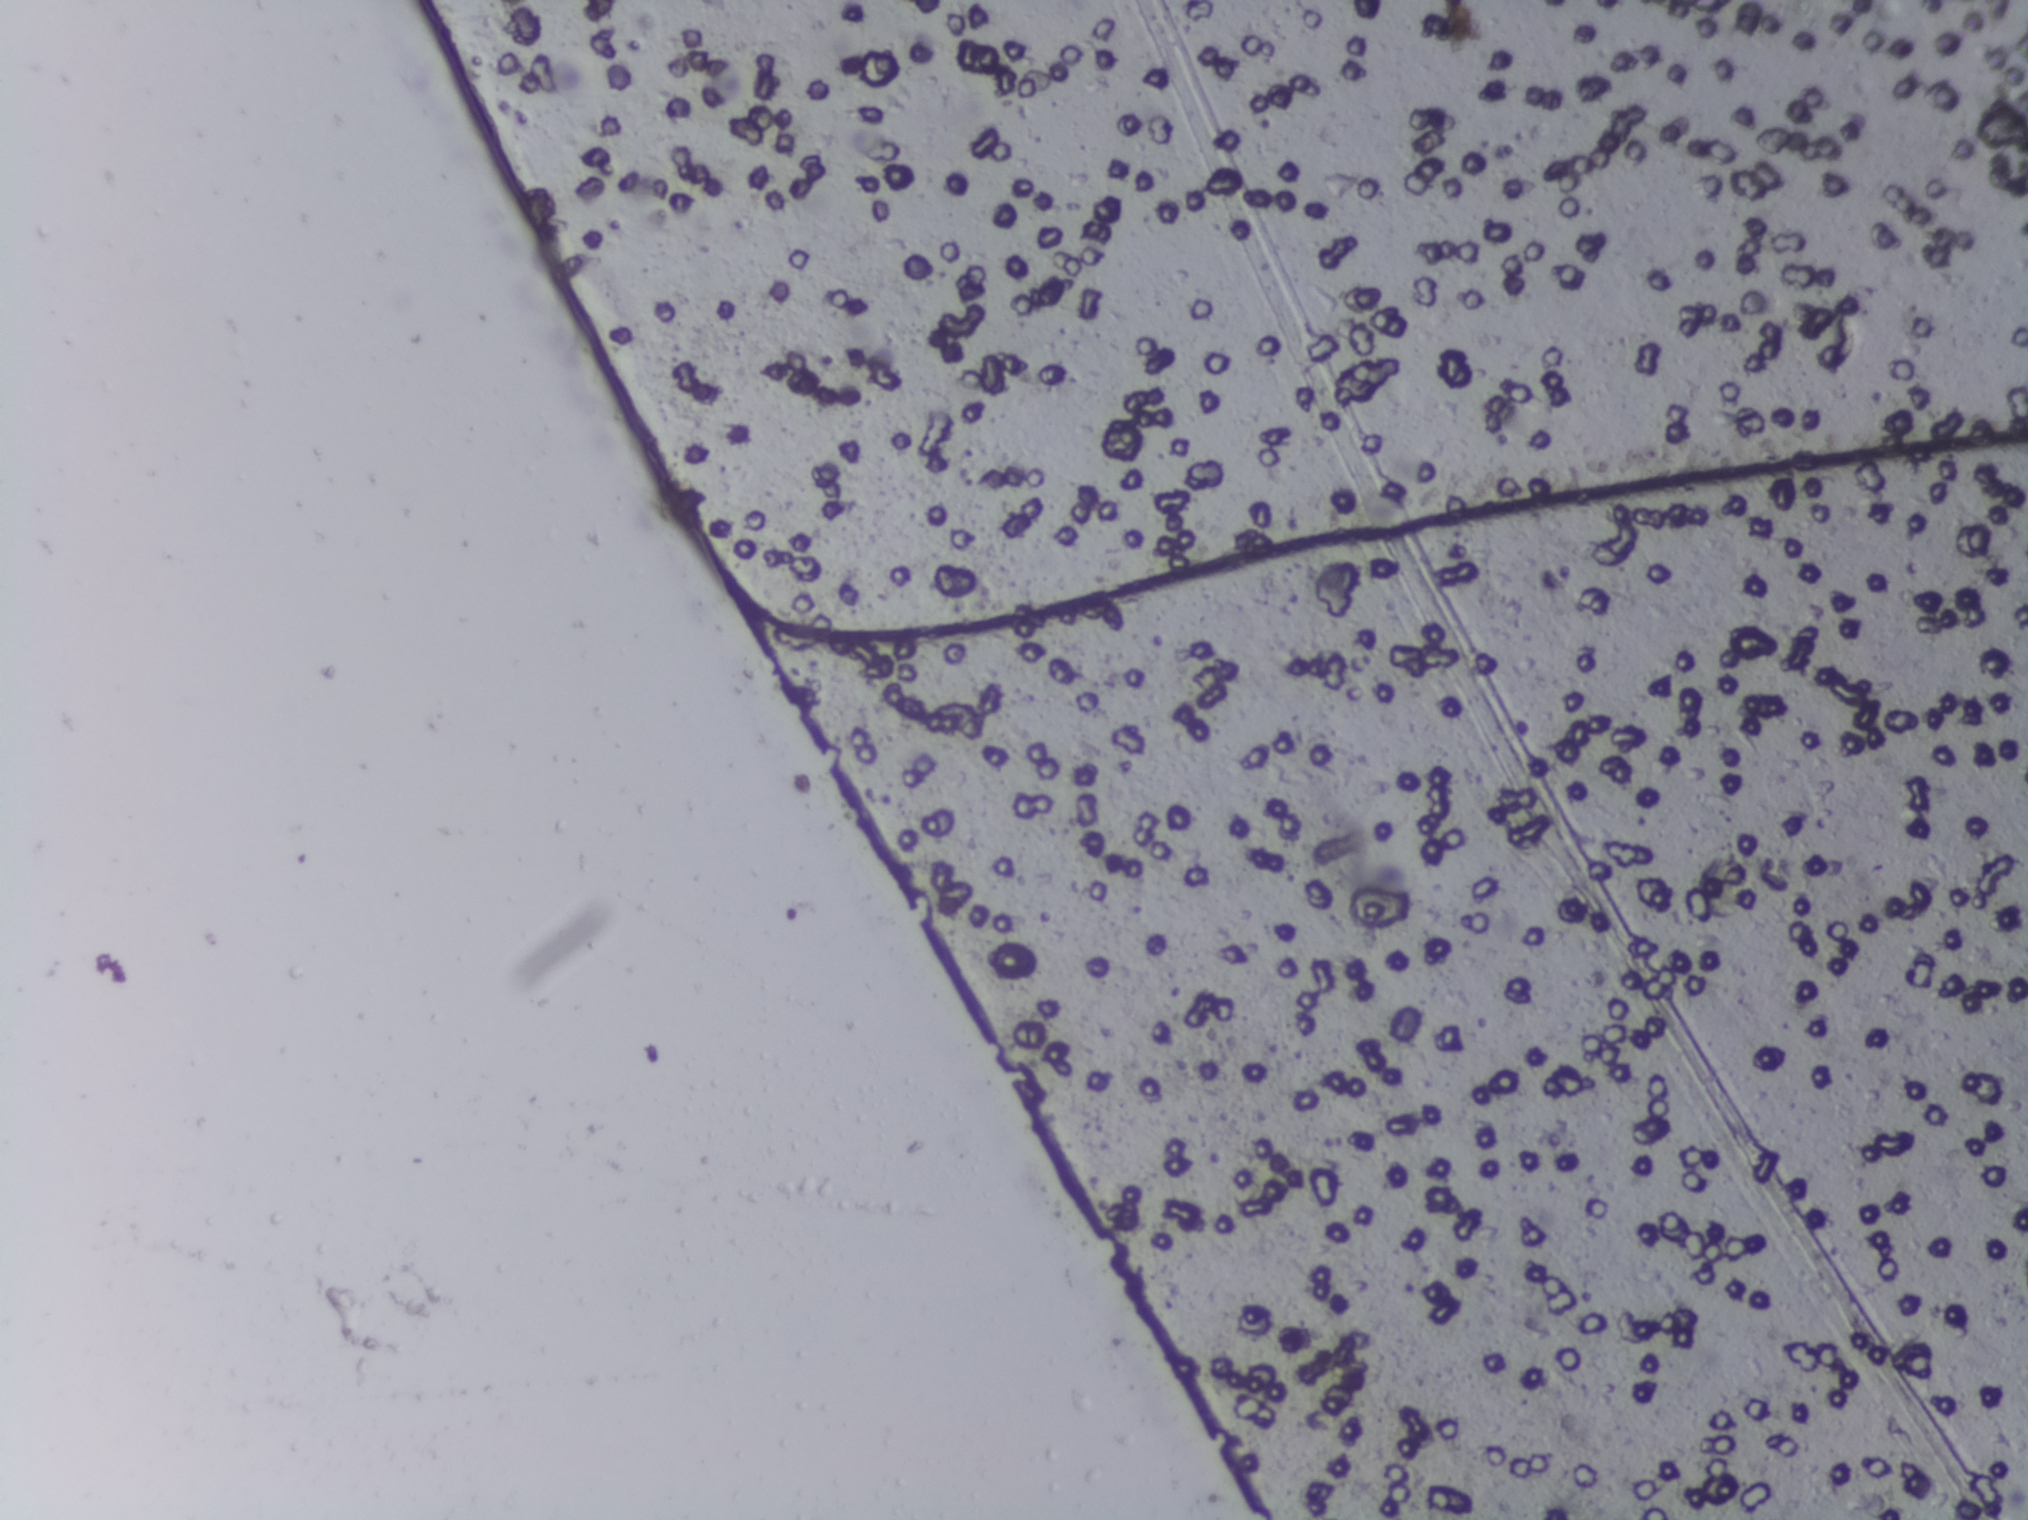
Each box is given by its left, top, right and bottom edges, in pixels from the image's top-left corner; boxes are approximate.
The expert annotation marks no Schistosoma egg in this field of view.
Urine filter membrane photographed through a 4× microscope objective. The field of view is about 1.5 mm × 1.1 mm.